Urine filtration membrane under a 4× objective, photographed by an automated digital microscope.
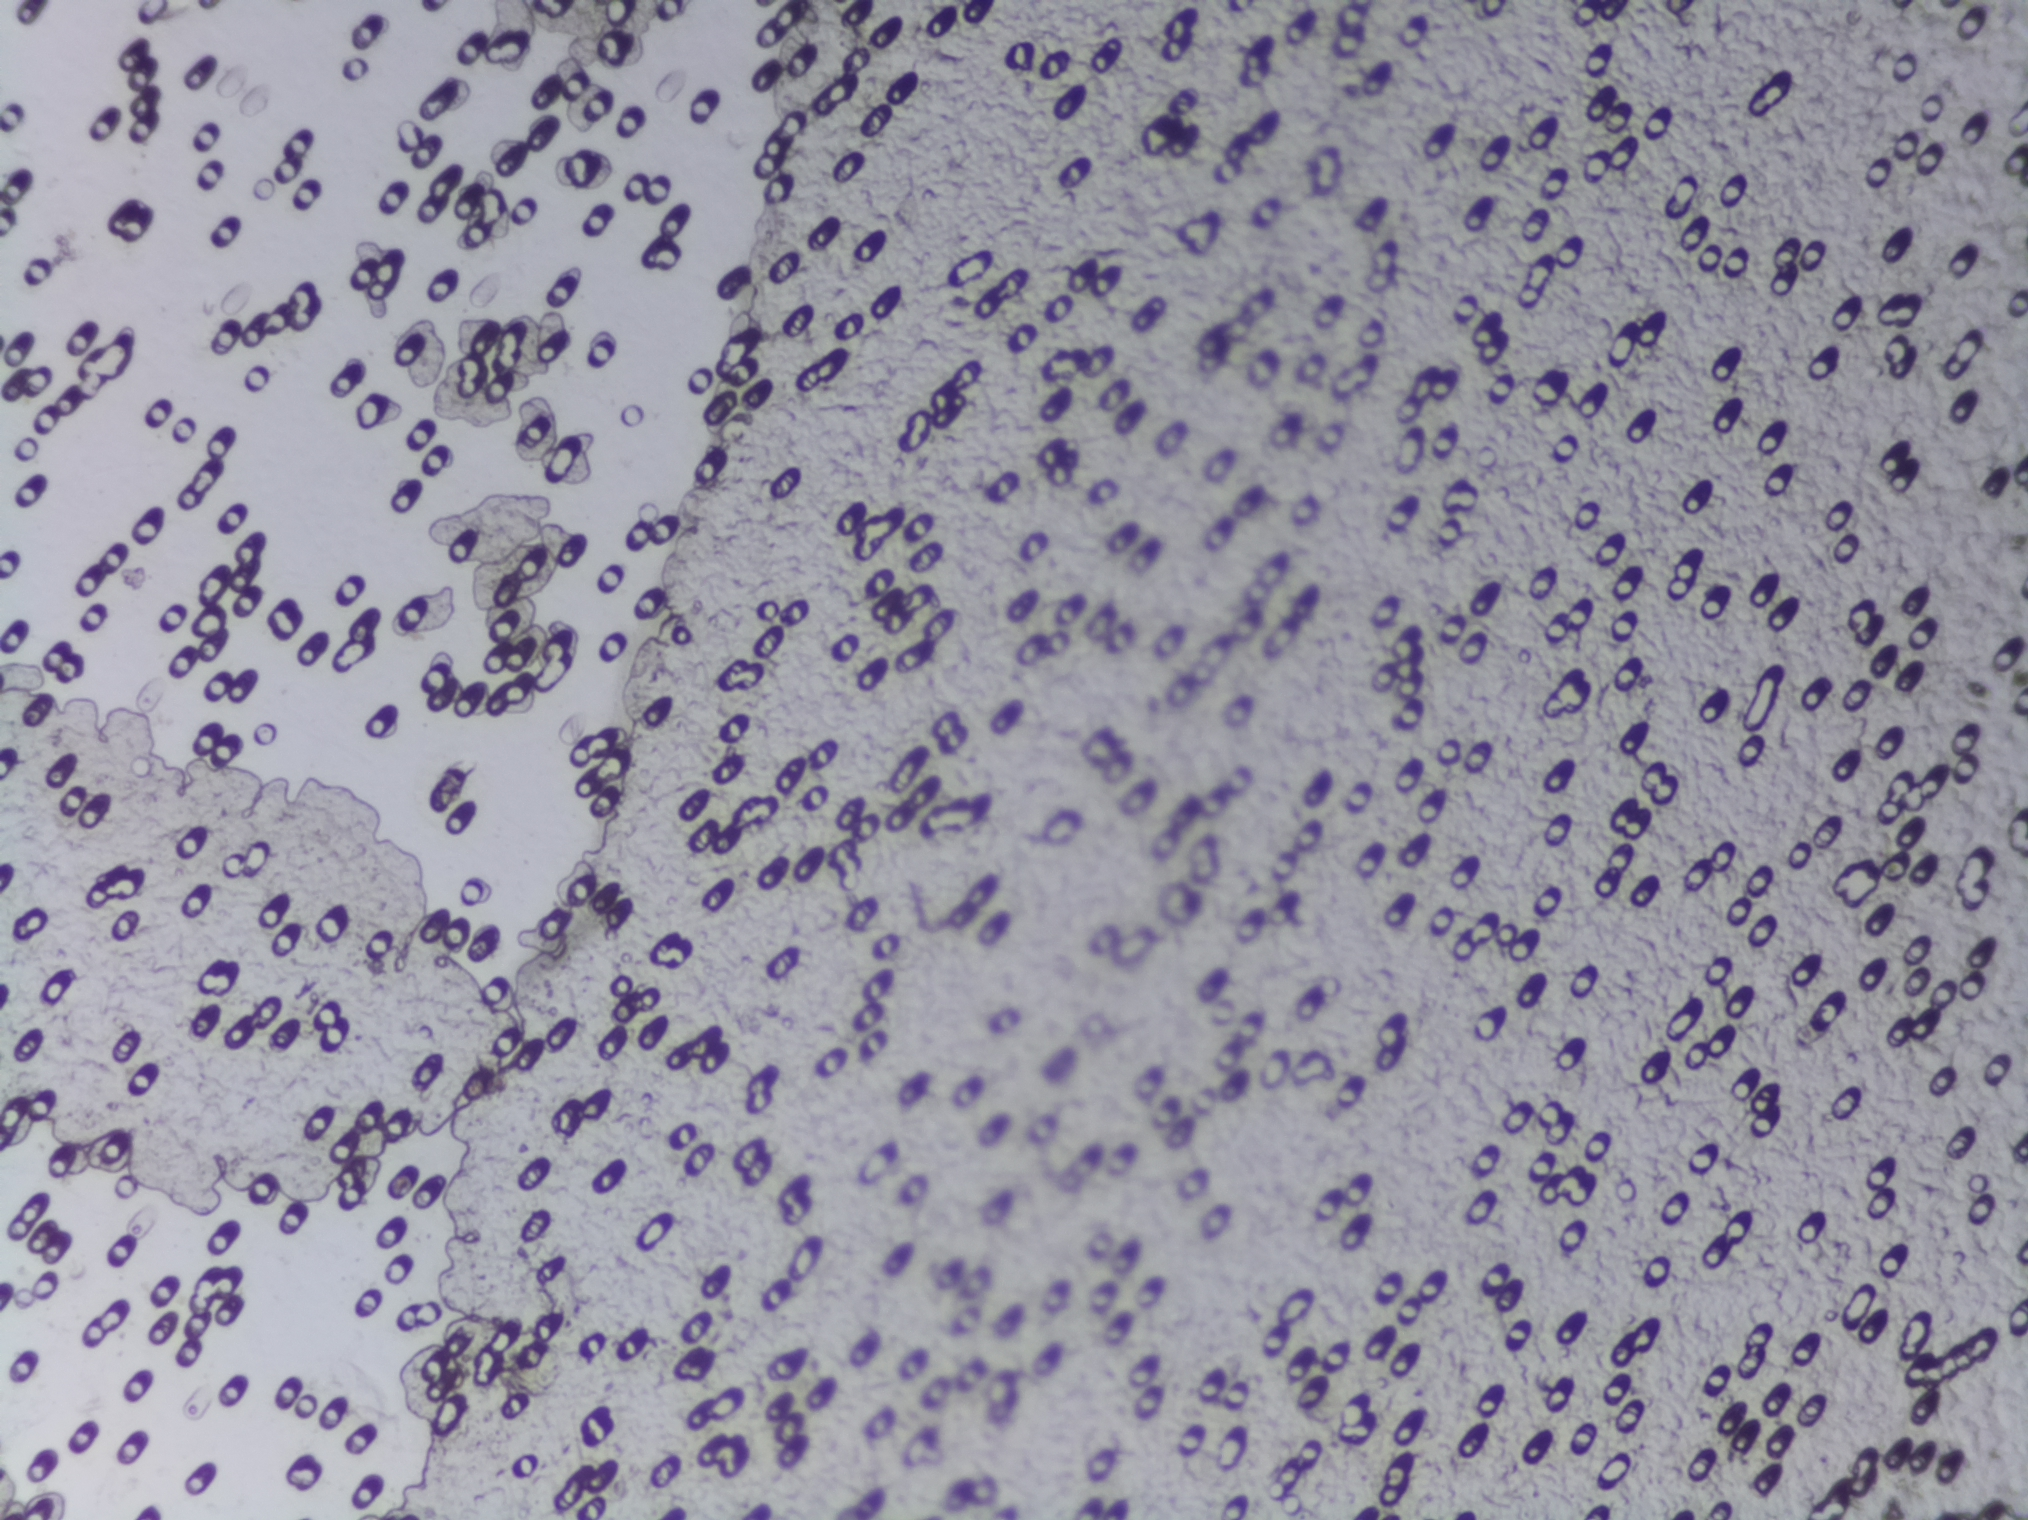
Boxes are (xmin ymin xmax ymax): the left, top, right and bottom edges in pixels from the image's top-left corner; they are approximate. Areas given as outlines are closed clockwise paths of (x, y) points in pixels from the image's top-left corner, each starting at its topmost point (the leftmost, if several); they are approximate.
The expert annotation outlines no Schistosoma egg in this image.